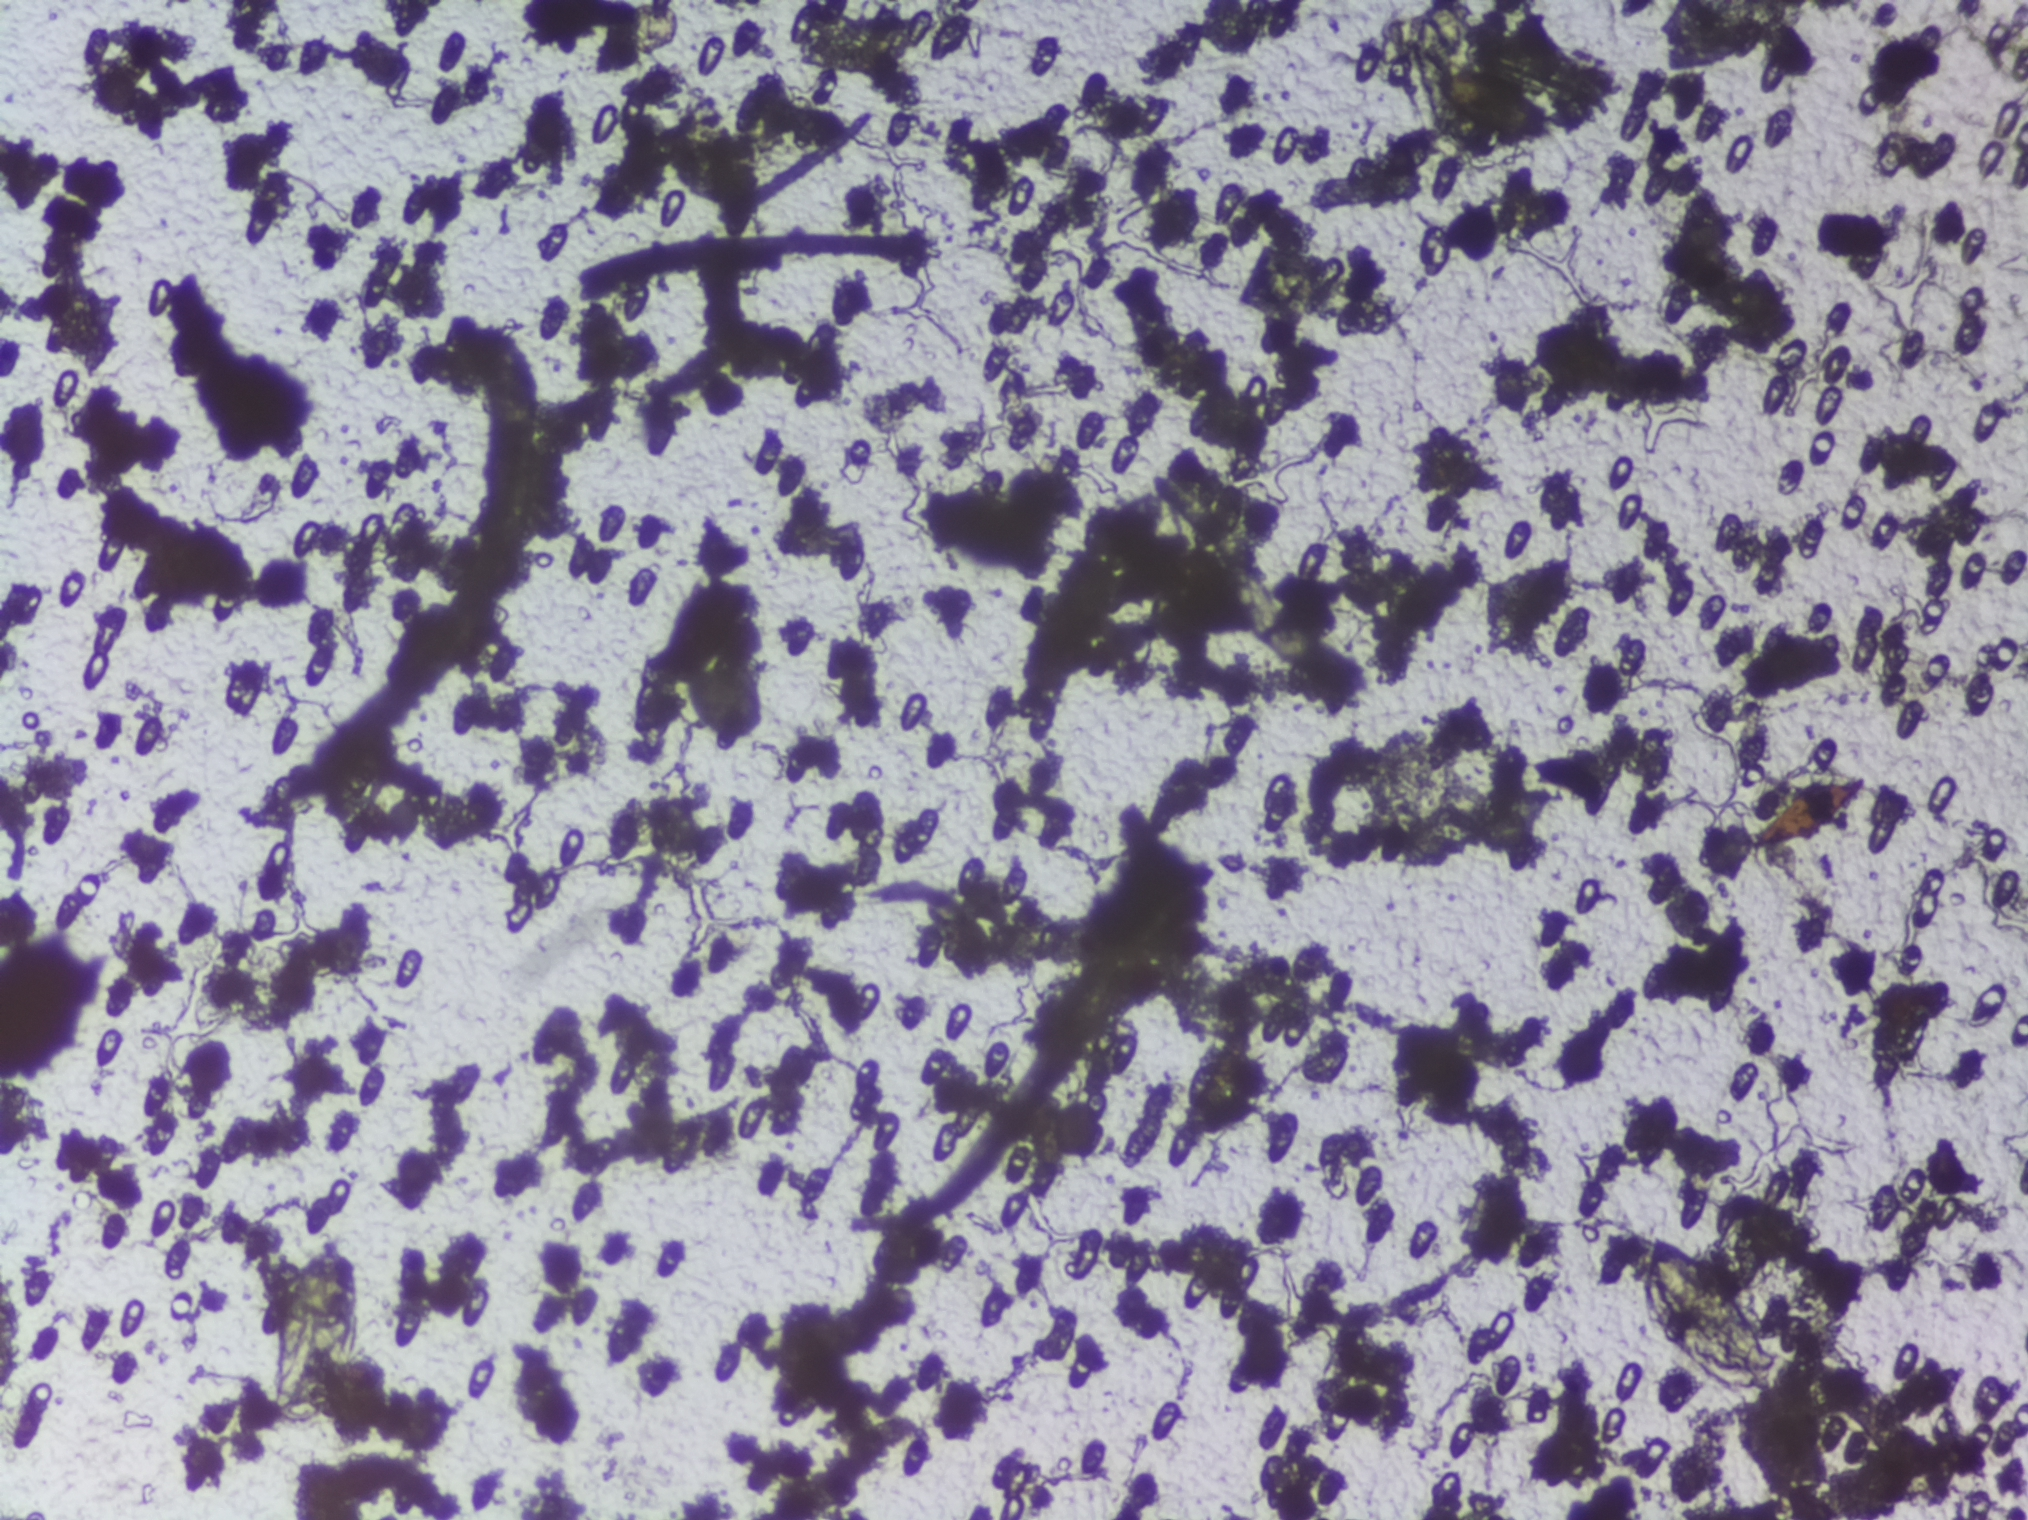
One field of view of a urine filter membrane, 4× objective, 2028 × 1520 pixels.
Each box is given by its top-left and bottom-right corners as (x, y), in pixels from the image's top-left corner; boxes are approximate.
Findings: three areas outlined as Schistosoma eggs. Locations: top-left (265, 1233), bottom-right (365, 1425); top-left (1406, 0), bottom-right (1517, 173) (reaching the top edge of the frame); top-left (1638, 1228), bottom-right (1776, 1390). The marked pixels themselves, not the boxes around them, cover about 1.3% of the image. Eggs that touch can end up inside the same outlined area.